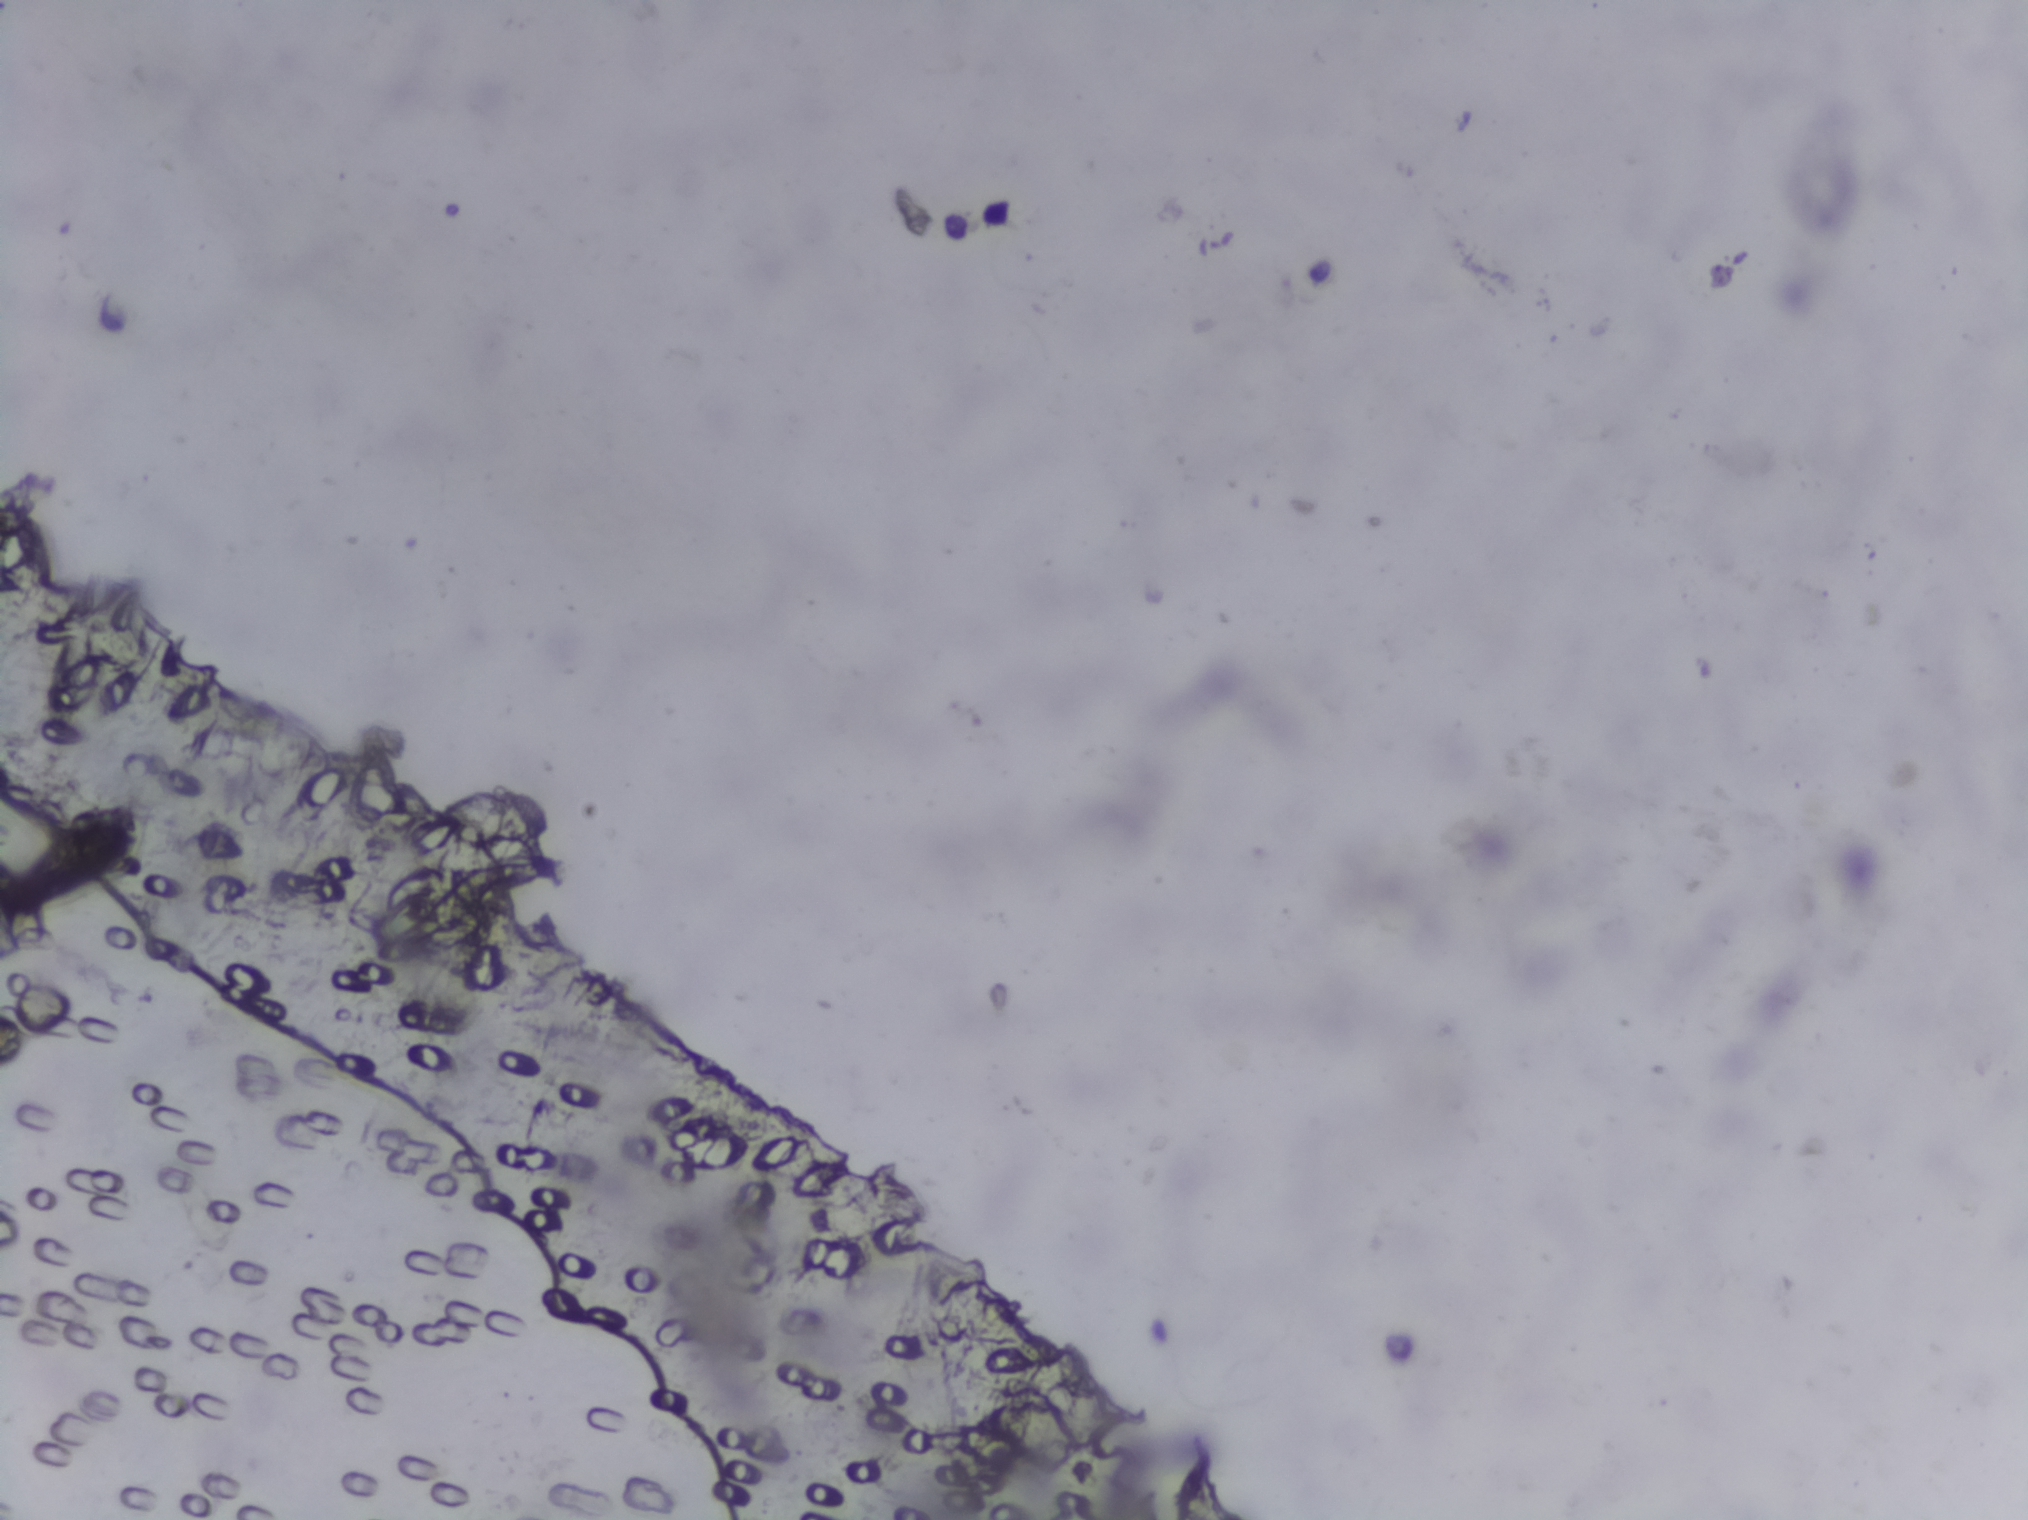
One field of view of a urine filter membrane, 4× objective, 2028 × 1520 pixels. The field of view is about 1.5 mm × 1.1 mm.
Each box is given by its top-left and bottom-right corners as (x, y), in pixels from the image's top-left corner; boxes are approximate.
The expert annotation outlines Schistosoma eggs at top-left (0, 809), bottom-right (150, 914) (reaching the left edge of the frame). Eggs that touch can end up inside the same outlined area.